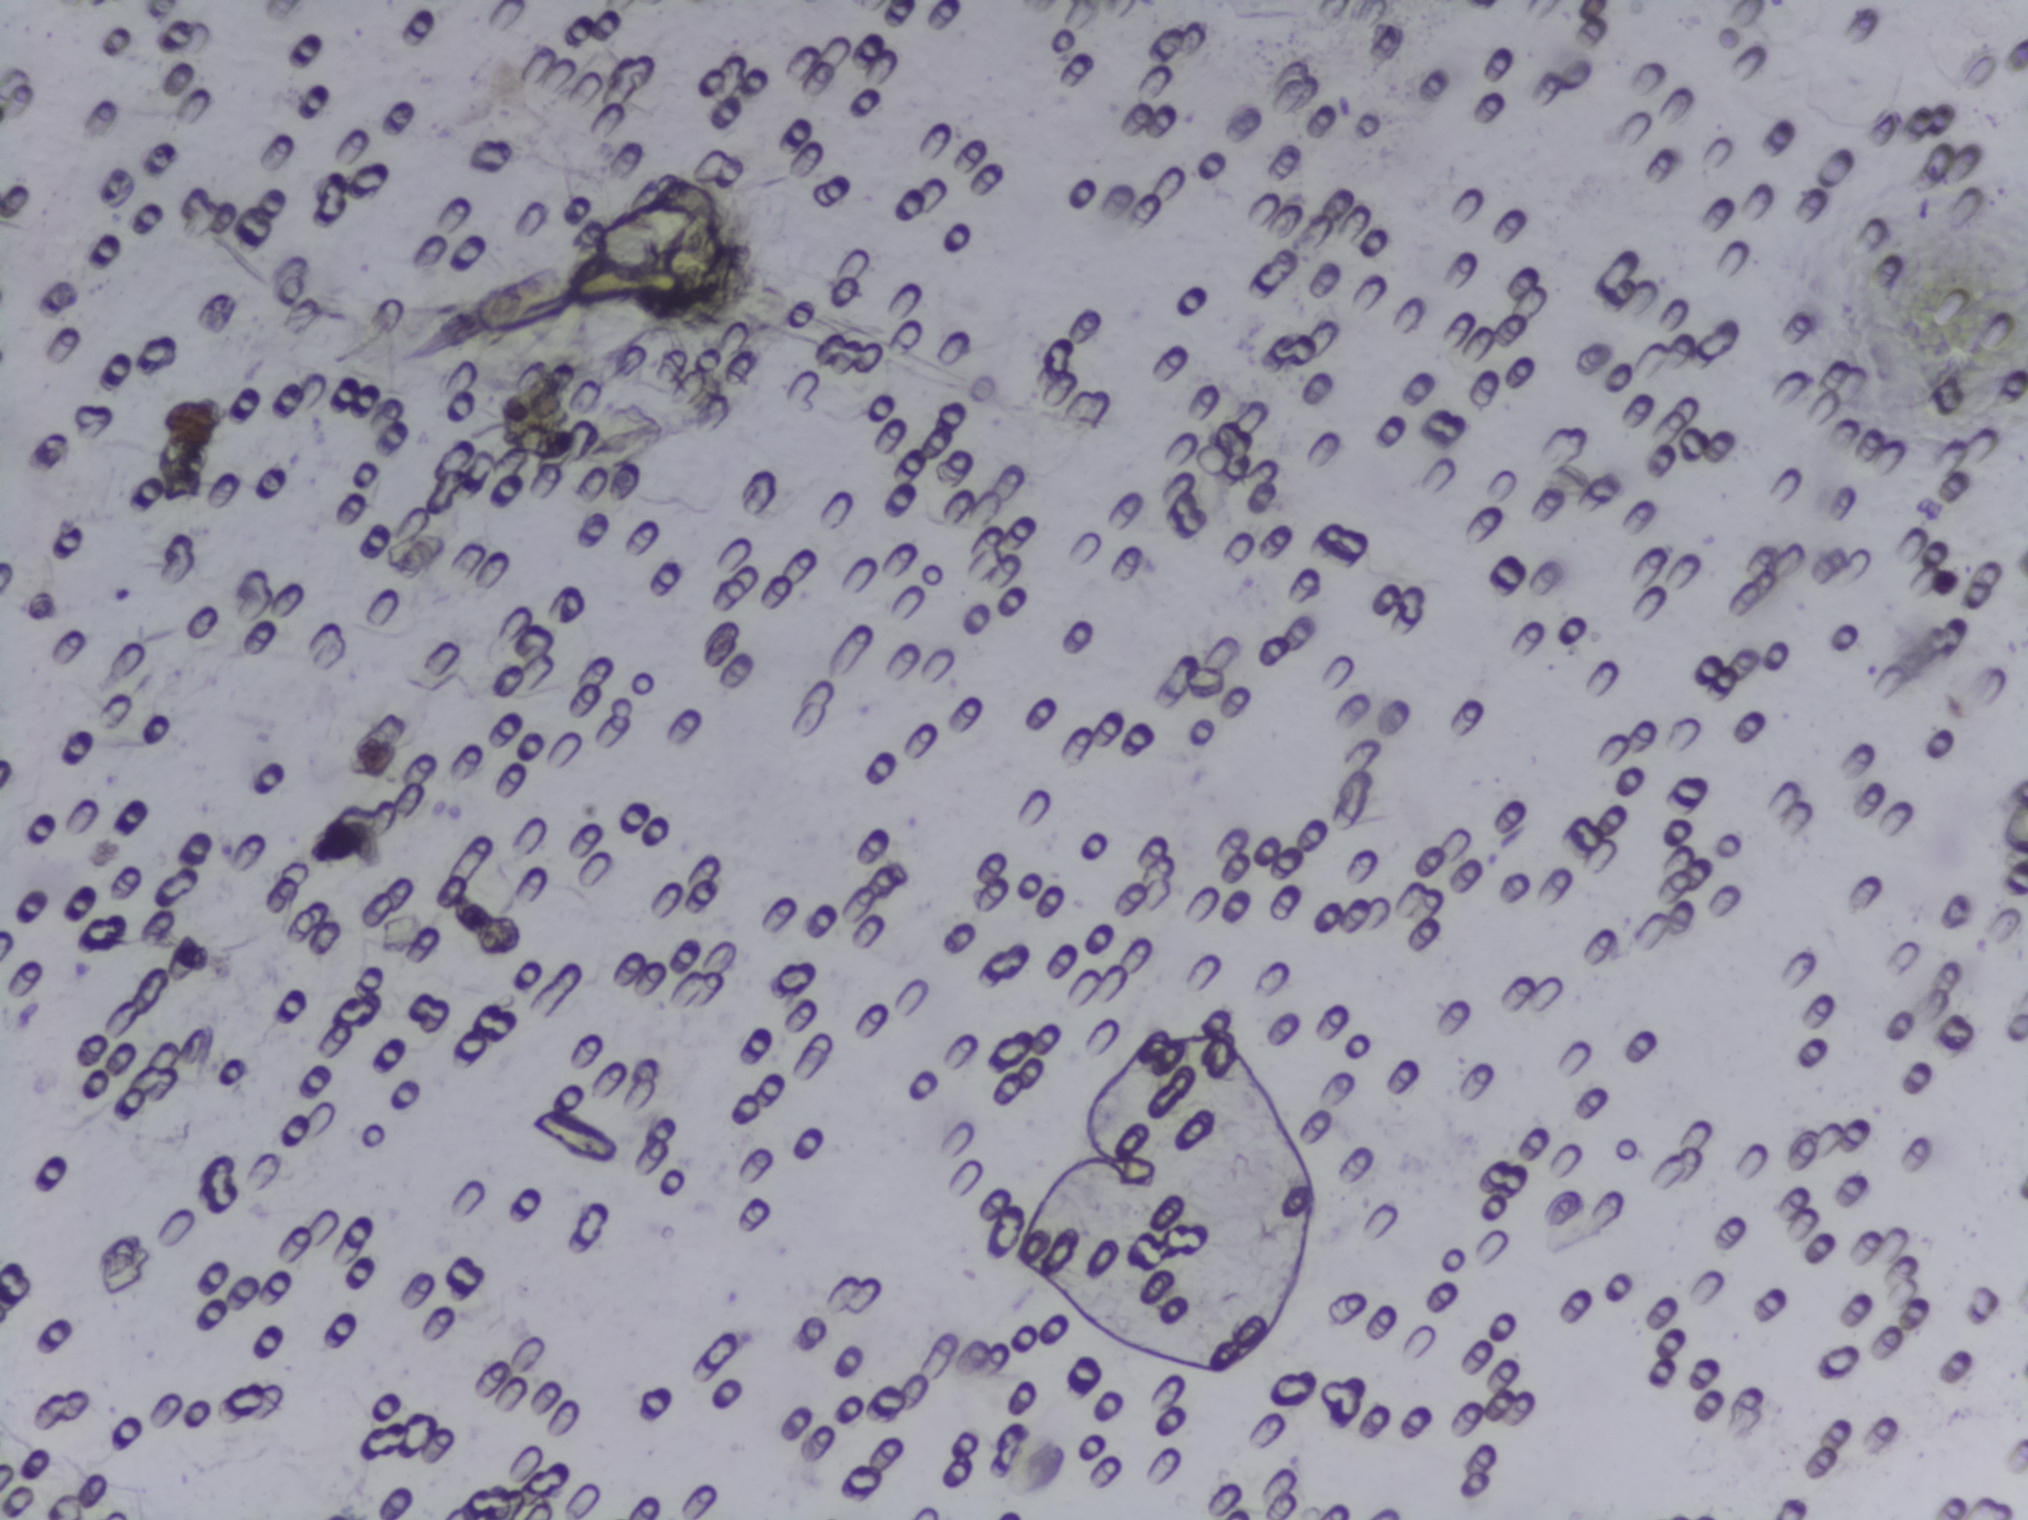
Urine filtration membrane under a 4× objective, photographed by an automated digital microscope.
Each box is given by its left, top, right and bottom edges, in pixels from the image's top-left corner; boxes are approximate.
No area of this image was outlined as a Schistosoma egg.